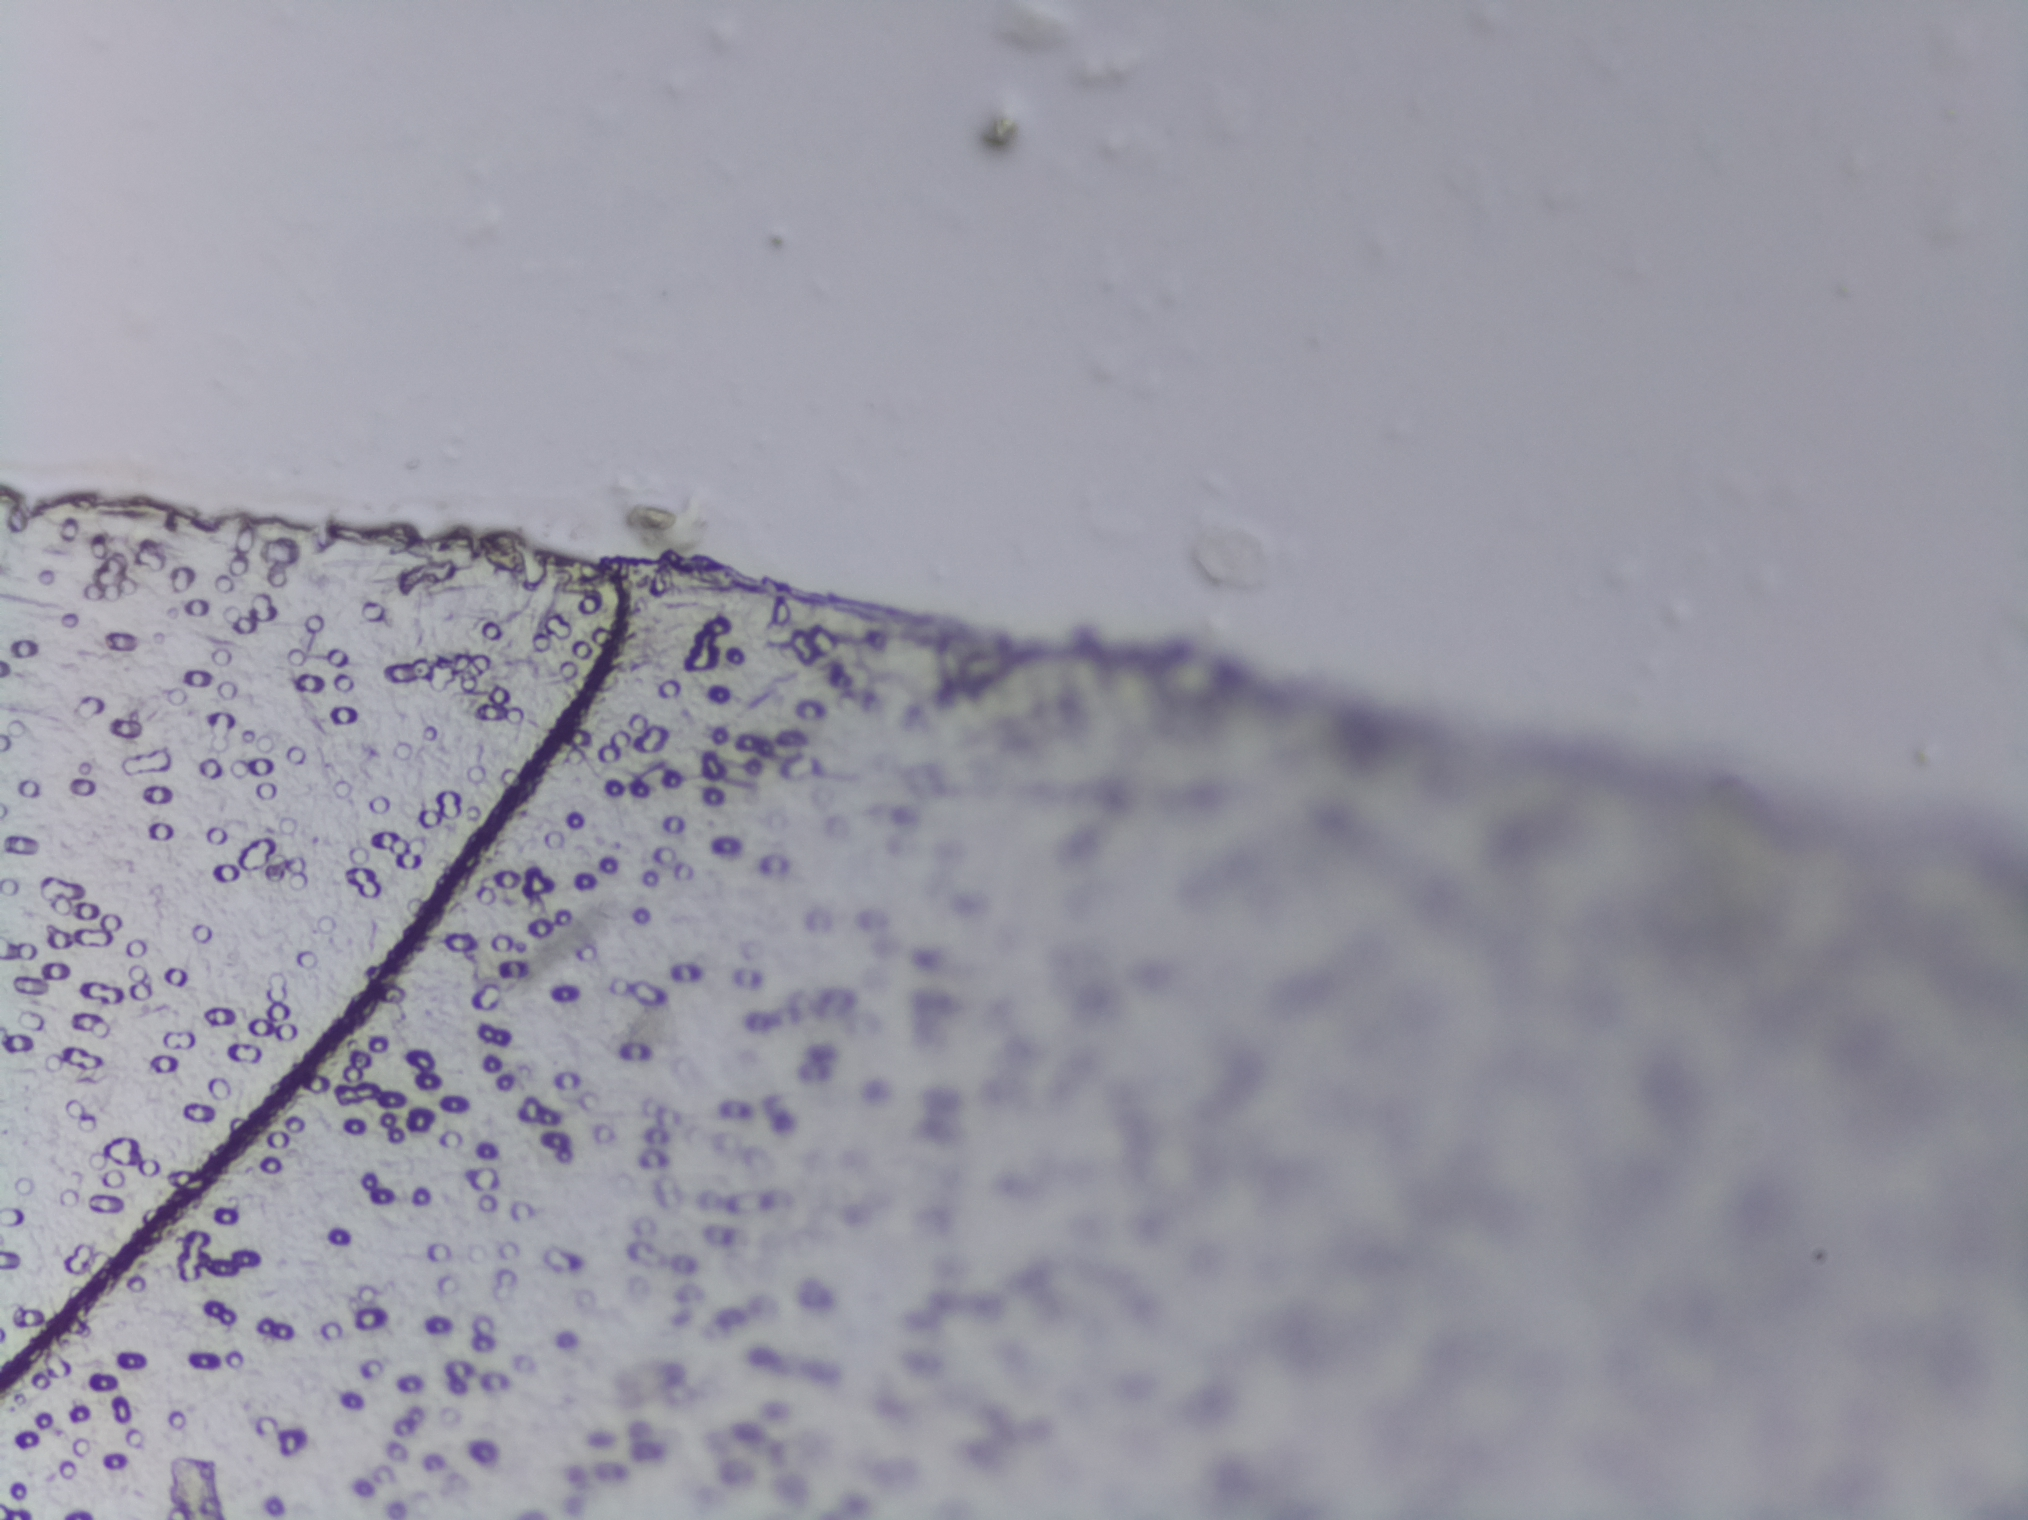
Microscope photograph (4× objective) of a membrane that a urine sample was filtered through.
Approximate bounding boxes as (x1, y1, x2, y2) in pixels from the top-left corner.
The expert annotation outlines no Schistosoma egg in this image.